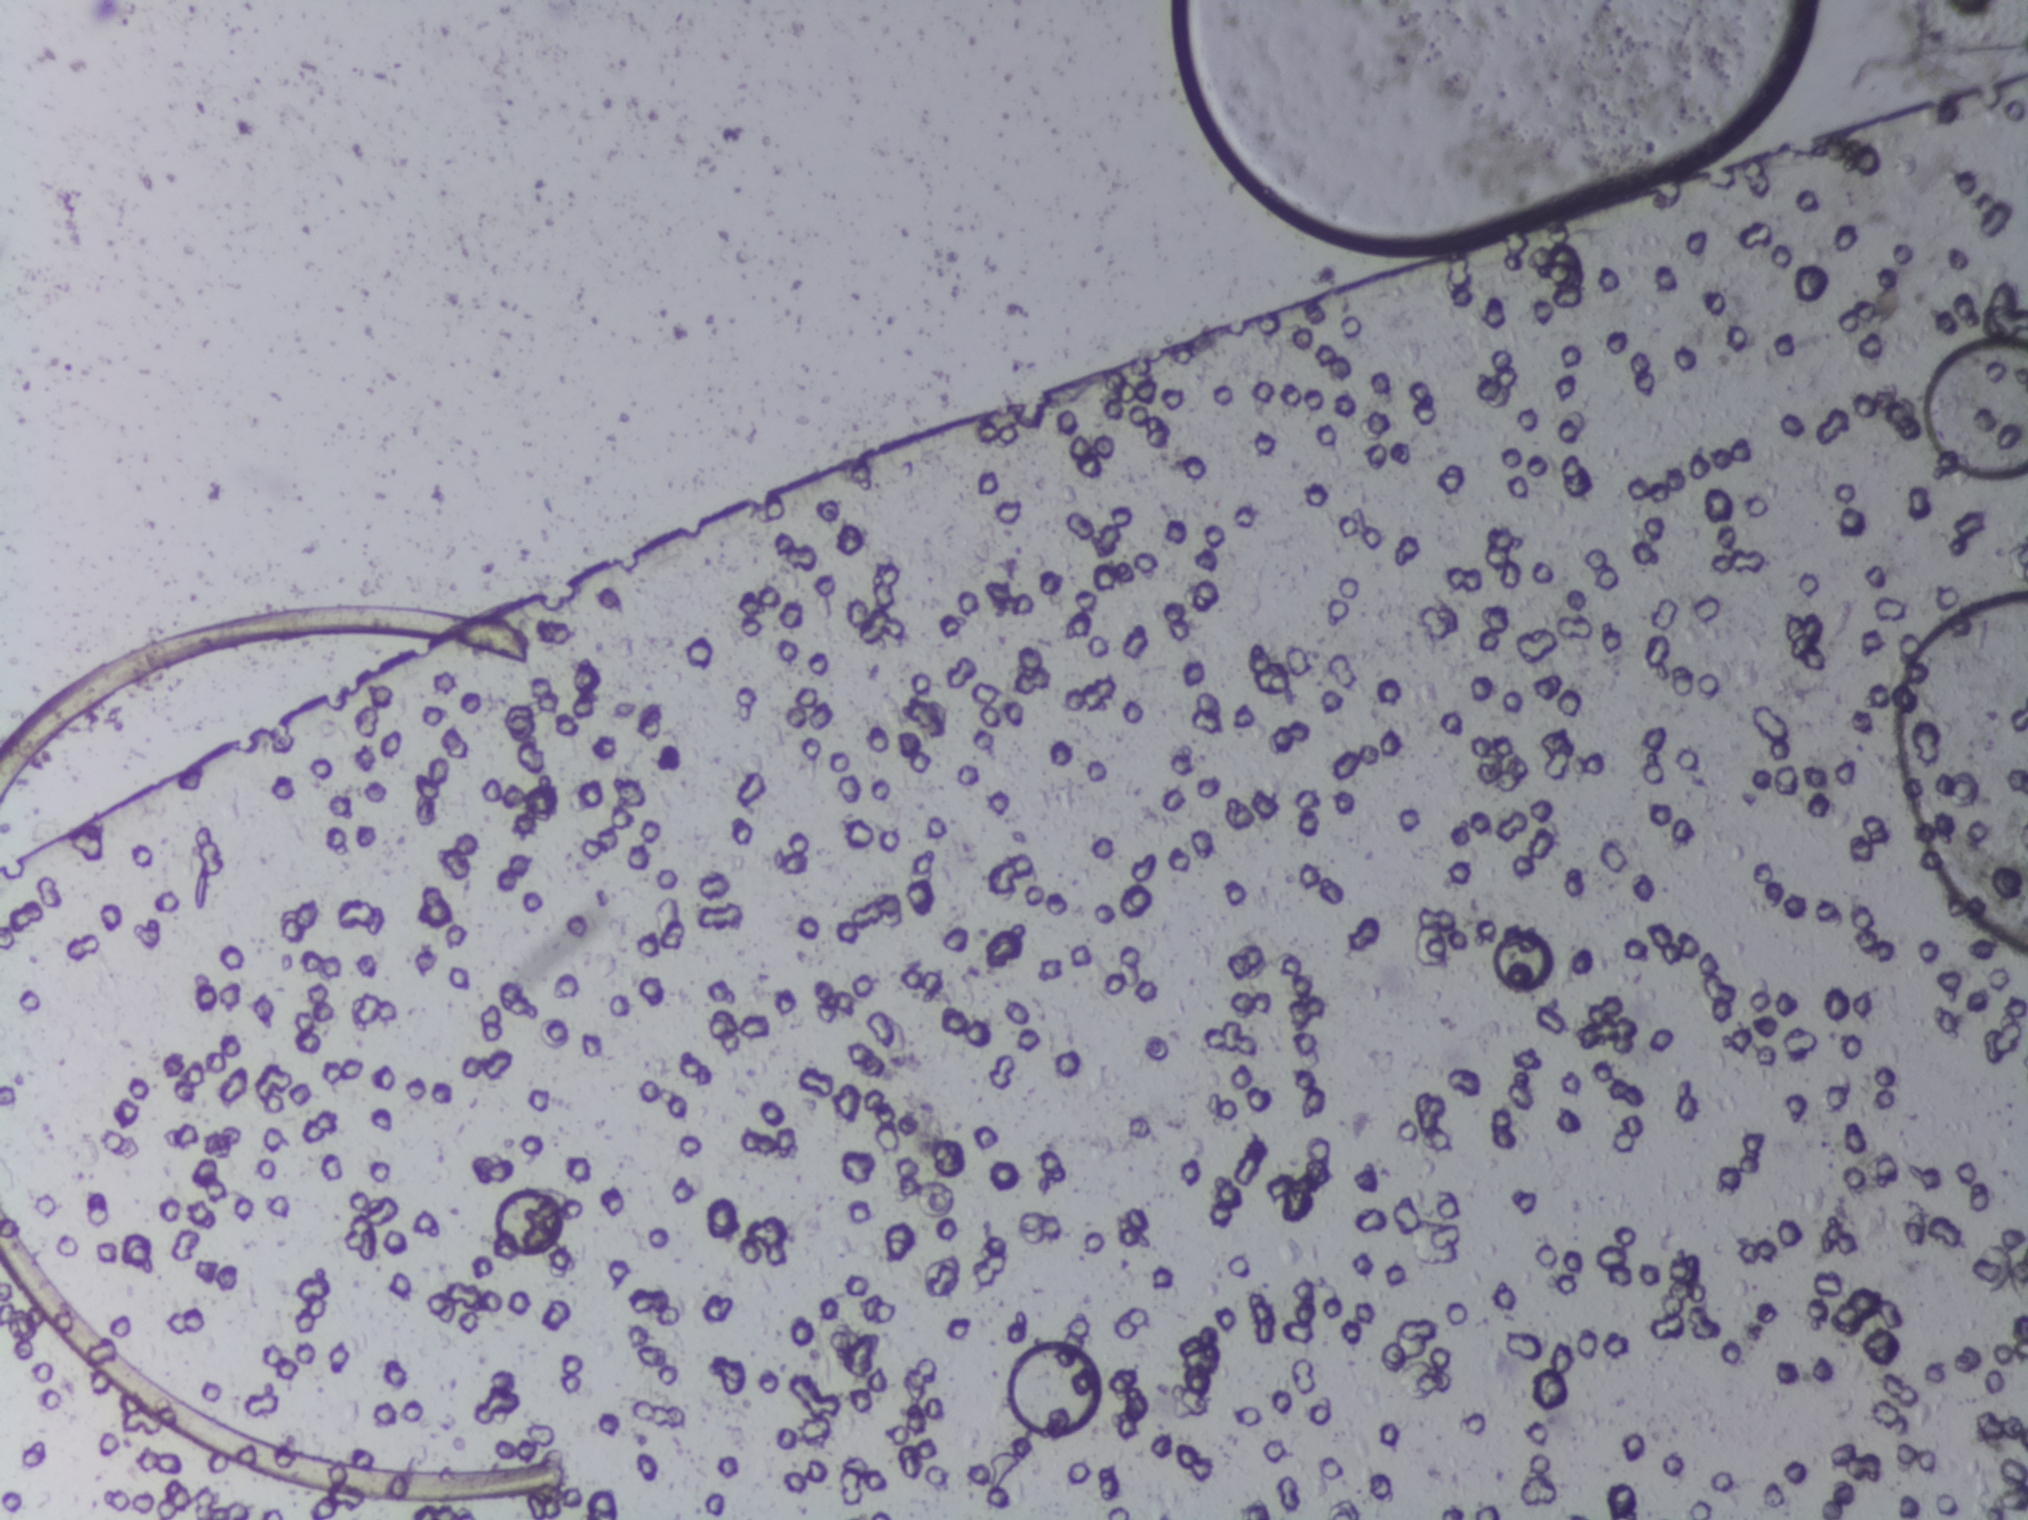
Urine filtration membrane under a 4× objective, photographed by an automated digital microscope. The image covers about 1.5 × 1.1 mm of the membrane.
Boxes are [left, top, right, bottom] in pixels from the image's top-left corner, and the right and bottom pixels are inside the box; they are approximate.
No area of this image was outlined as a Schistosoma egg.